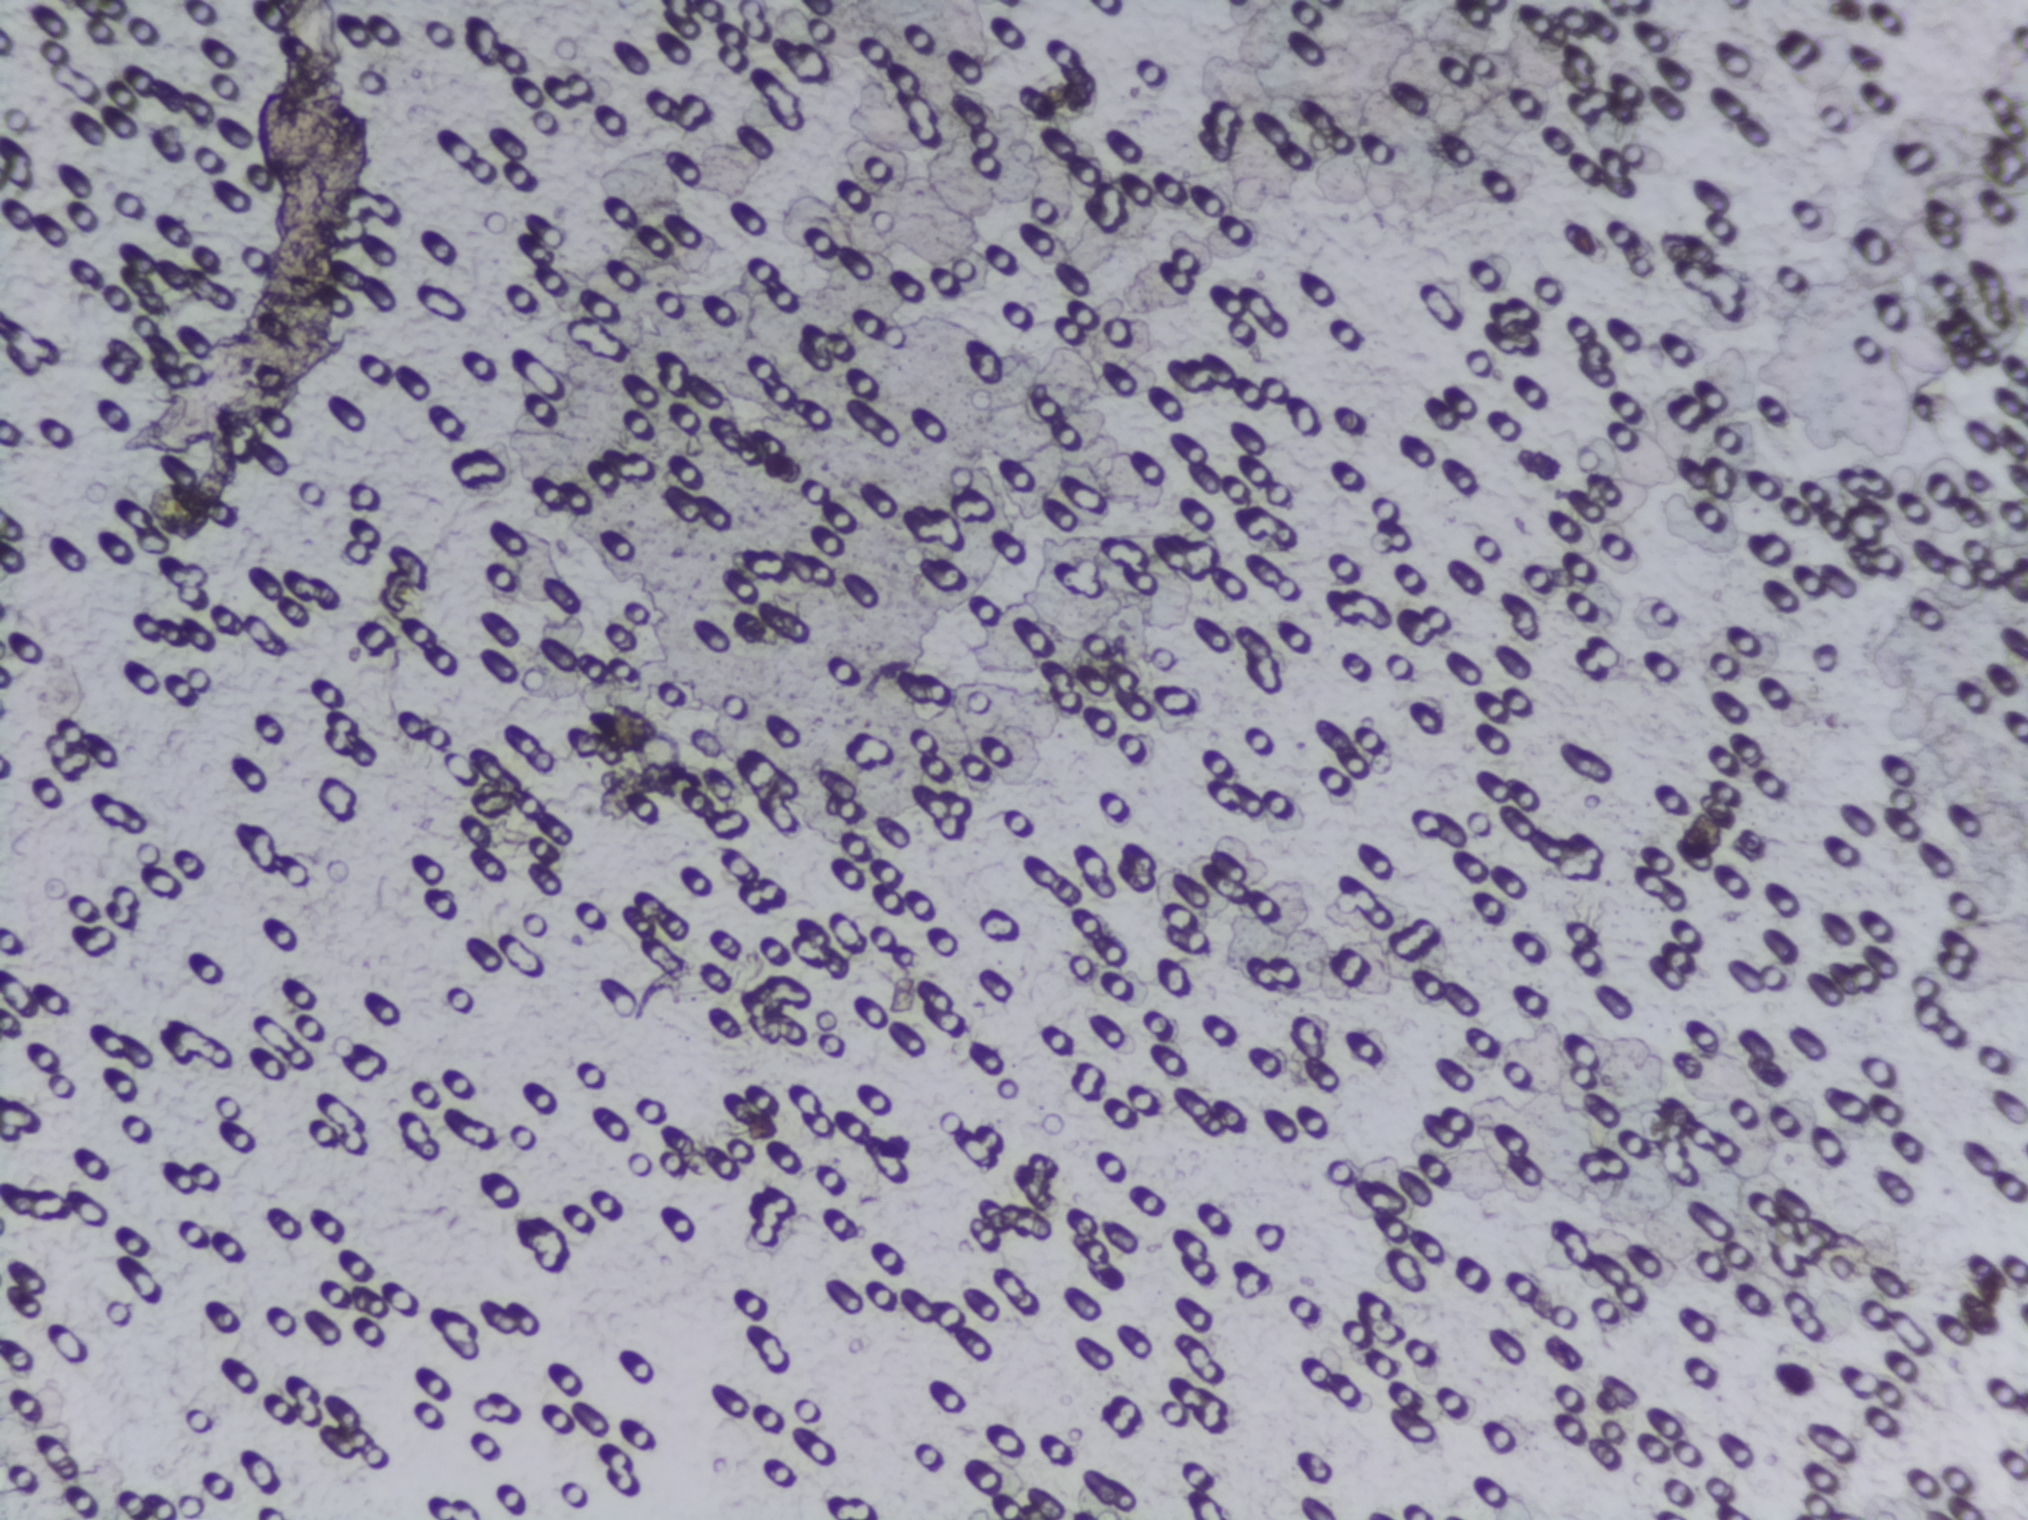
One field of view of a urine filter membrane, 4× objective, 2028 × 1520 pixels.
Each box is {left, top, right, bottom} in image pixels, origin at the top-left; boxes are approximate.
No Schistosoma egg is outlined in this image's expert annotation.